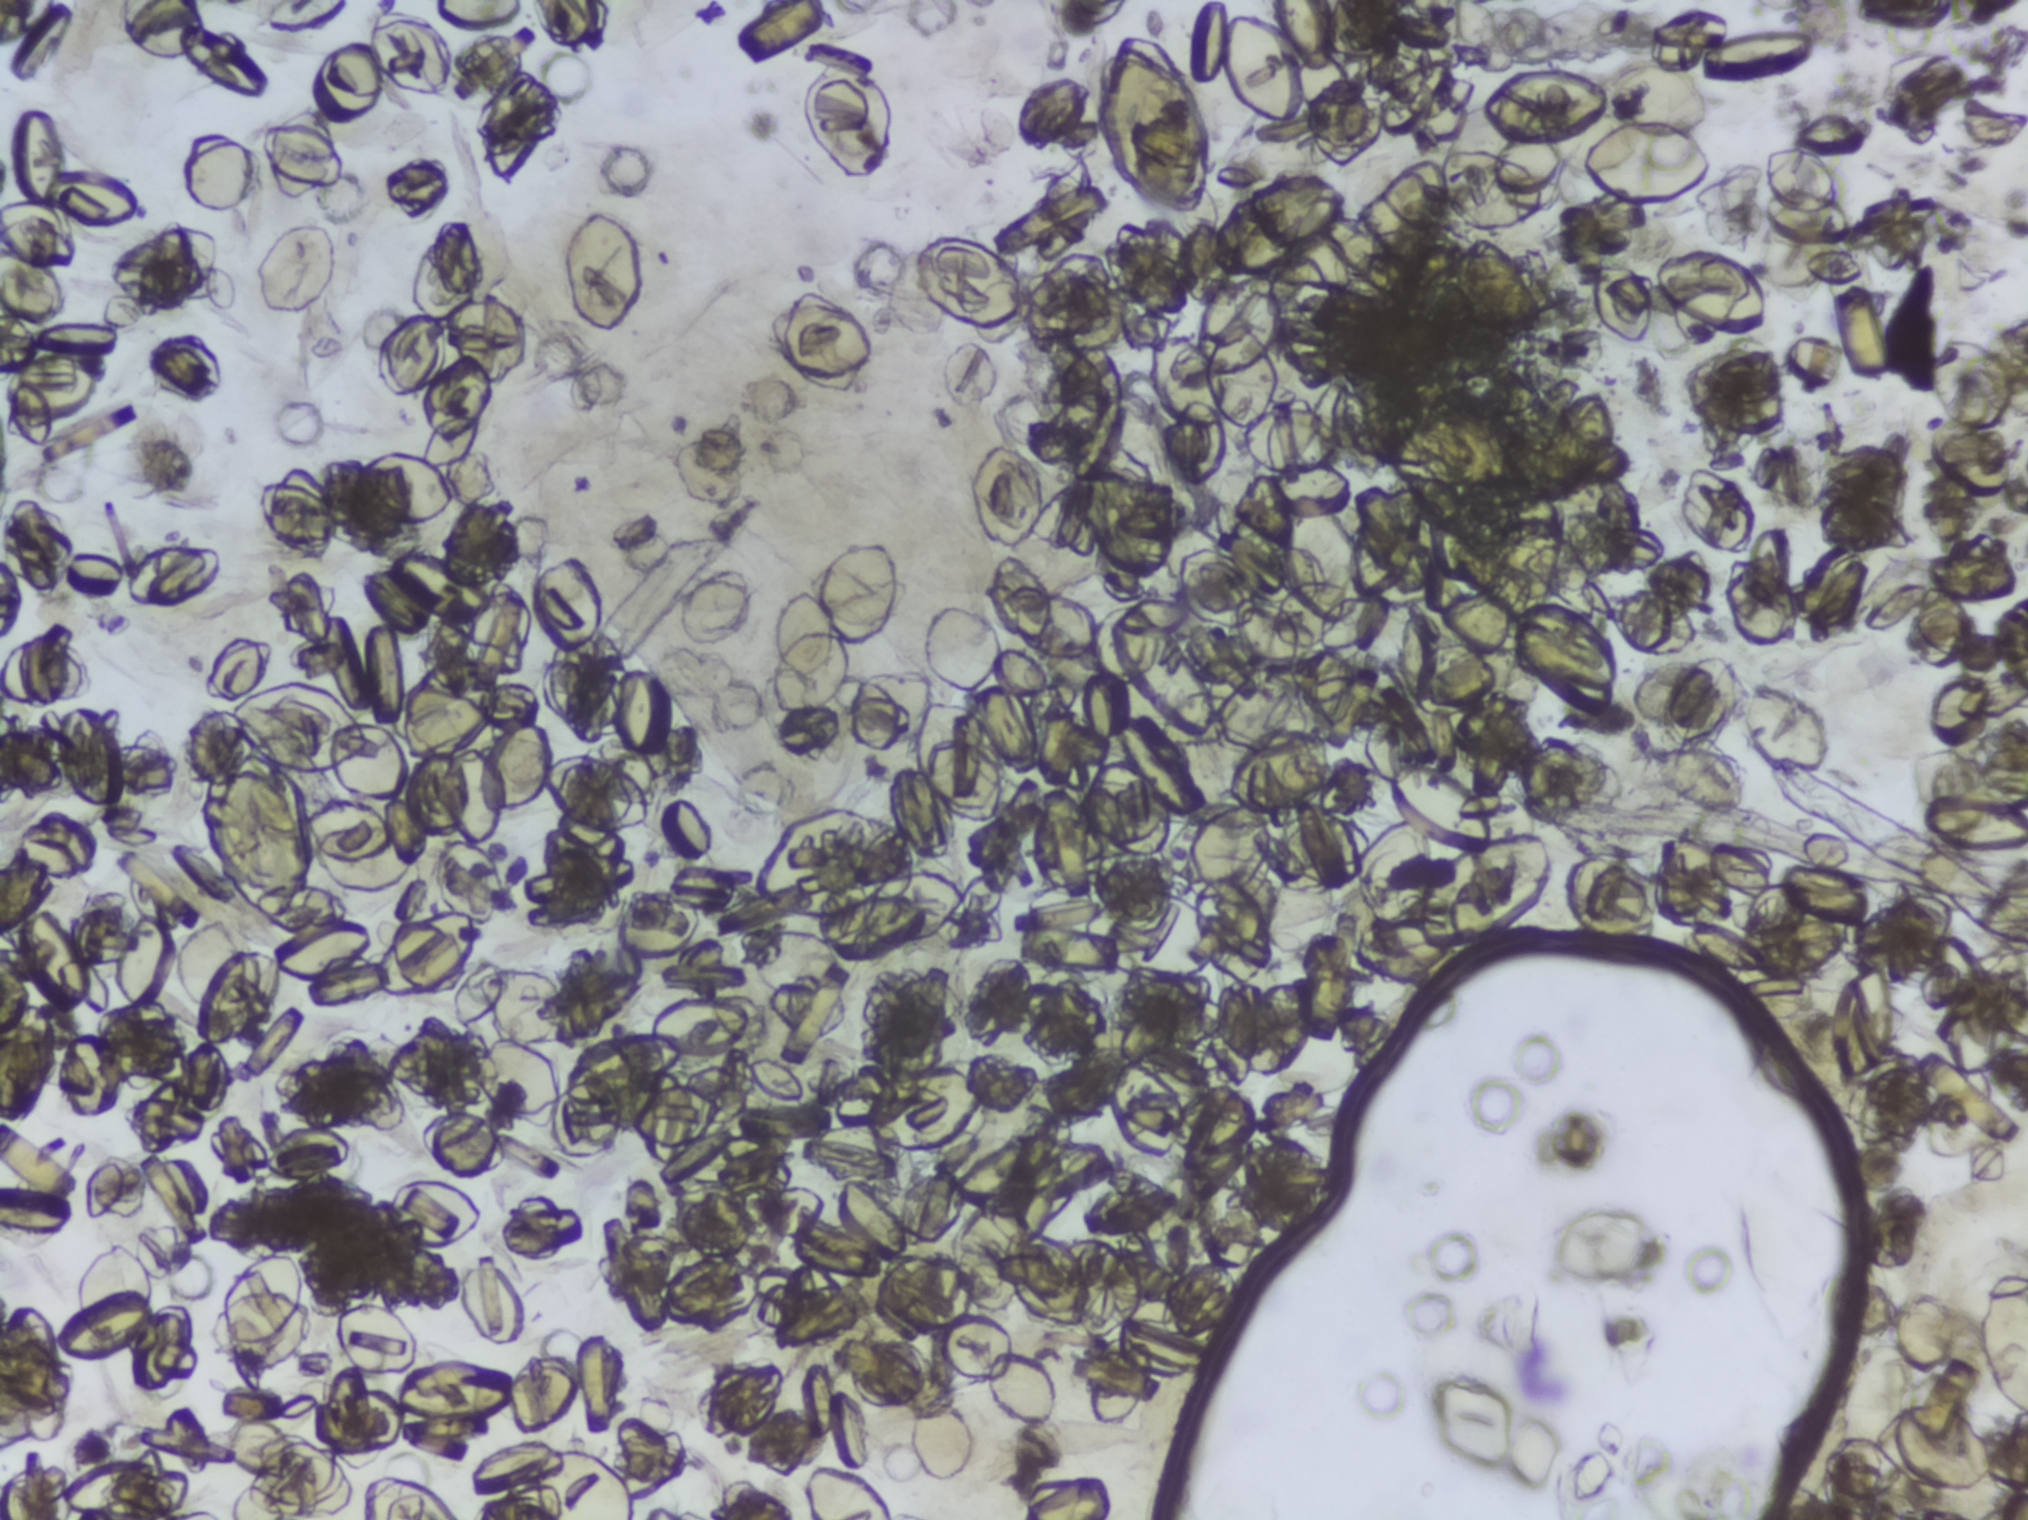
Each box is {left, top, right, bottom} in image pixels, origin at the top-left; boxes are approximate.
The expert annotation outlines no Schistosoma egg in this image.
Photograph from an automated digital microscope: urine filter membrane, 4× objective.